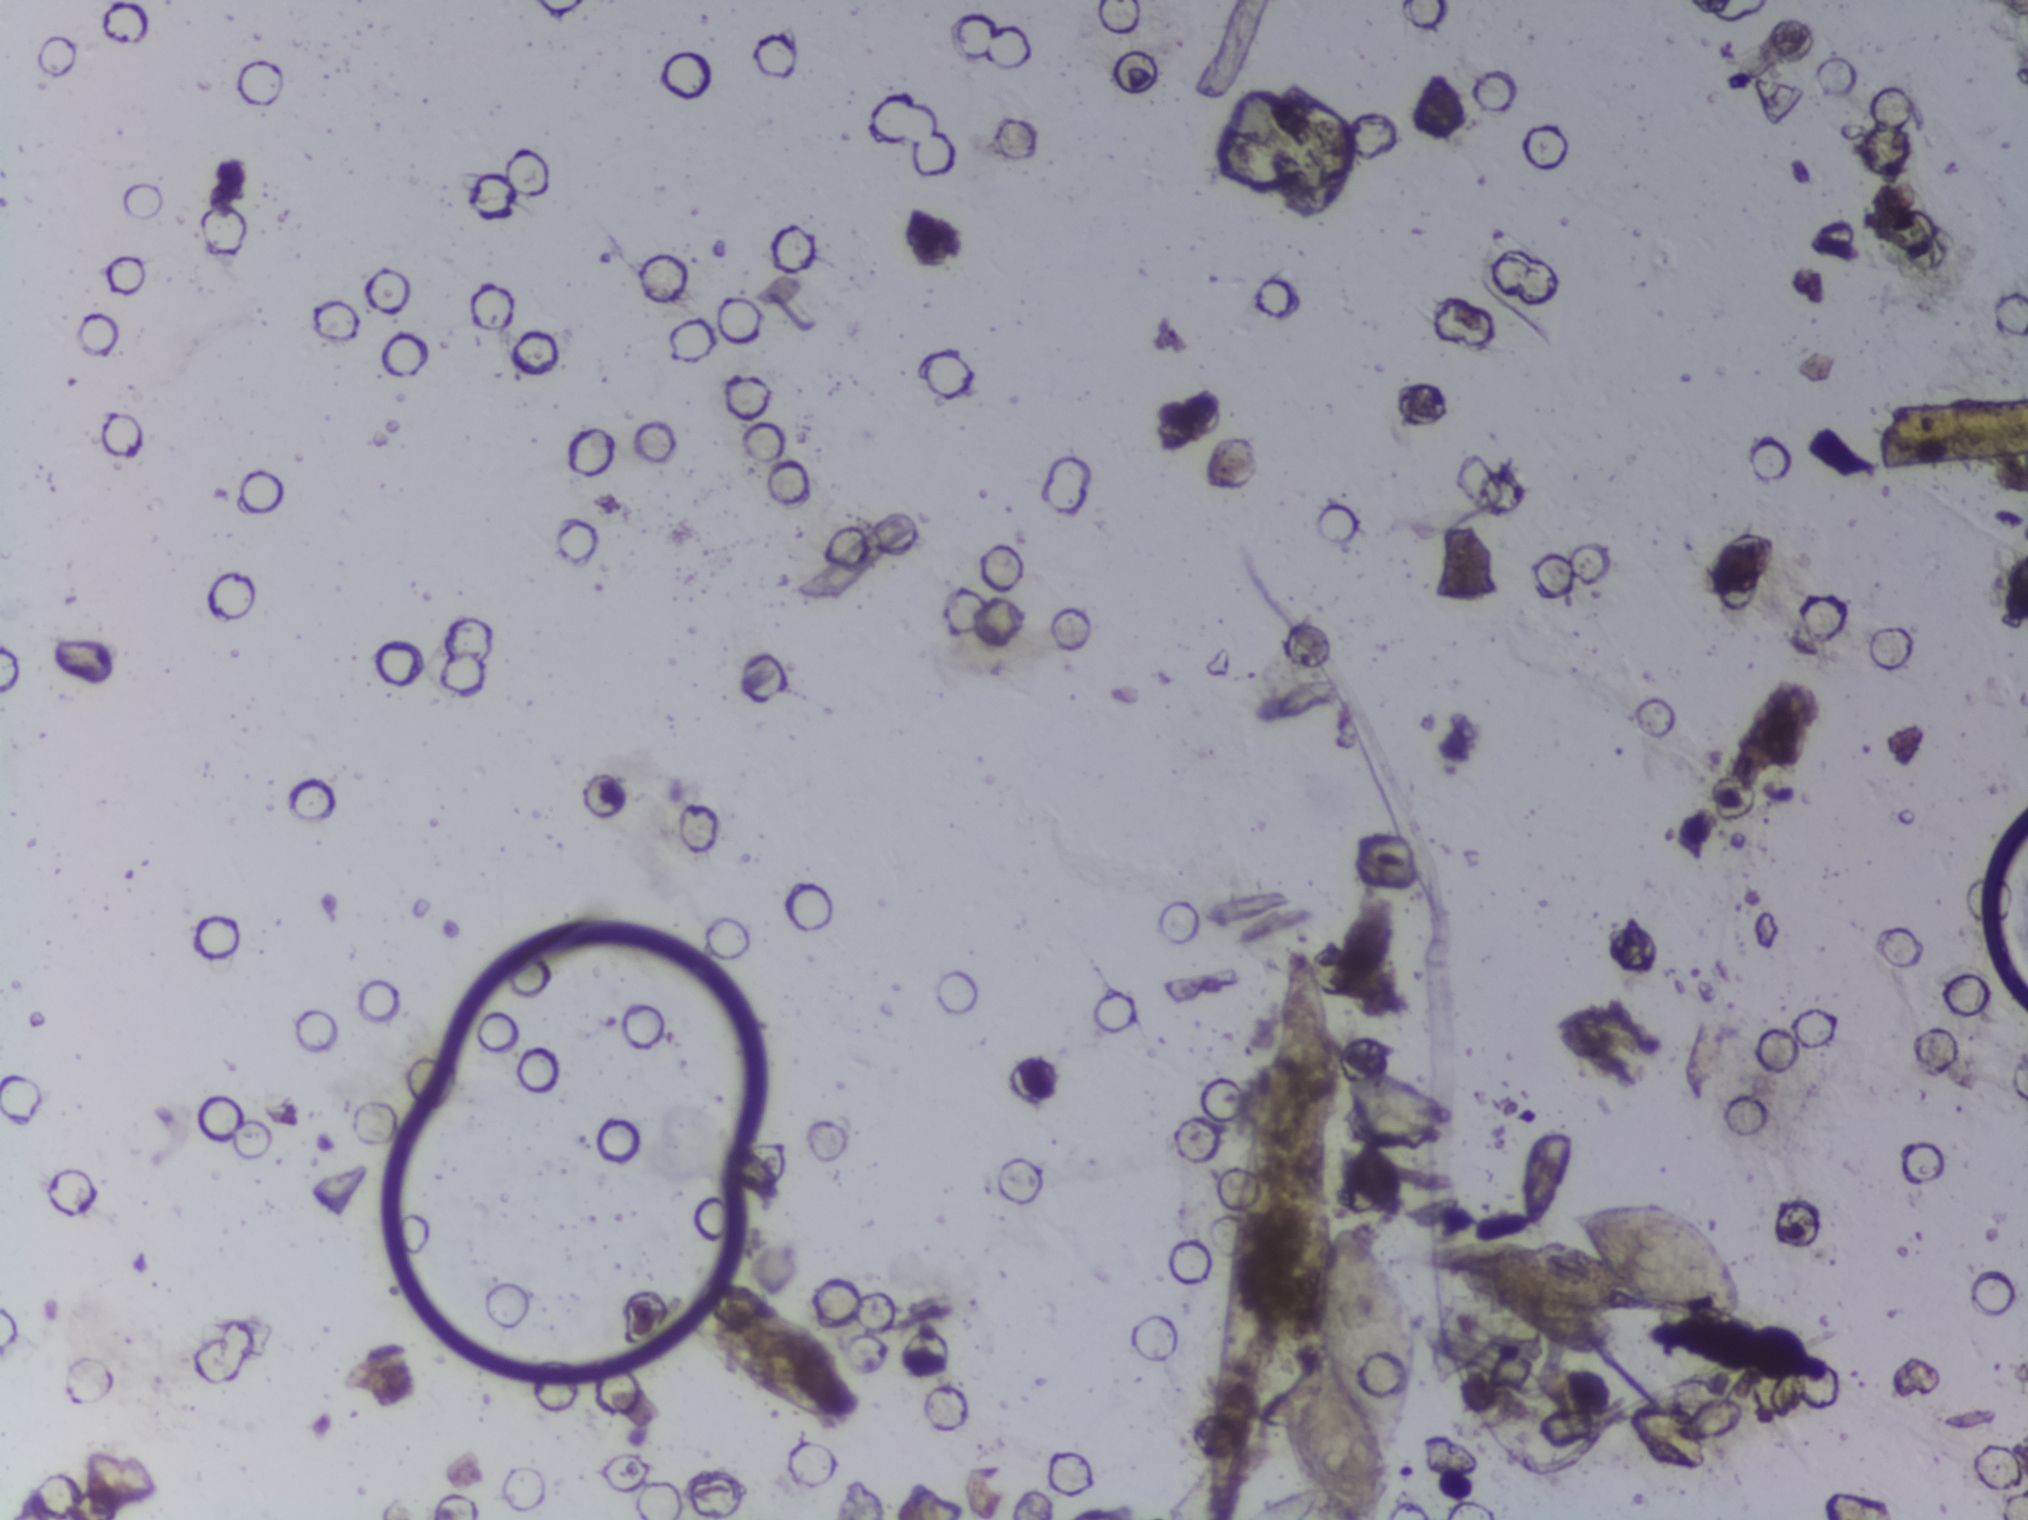
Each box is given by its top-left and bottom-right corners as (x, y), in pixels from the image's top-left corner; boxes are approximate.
Schistosoma eggs are outlined in the expert annotation at top-left (1273, 1223), bottom-right (1420, 1519) (reaching the bottom edge of the frame) and top-left (1566, 1199), bottom-right (1746, 1317). About 1.5% of the image's pixels are marked (the marked pixels themselves, not the boxes around them). A single outlined area may contain several eggs.
Urine filter membrane photographed through a 4× microscope objective. Field of view: about 1.5 mm wide and 1.1 mm high.